Microscope photograph (4× objective) of a membrane that a urine sample was filtered through.
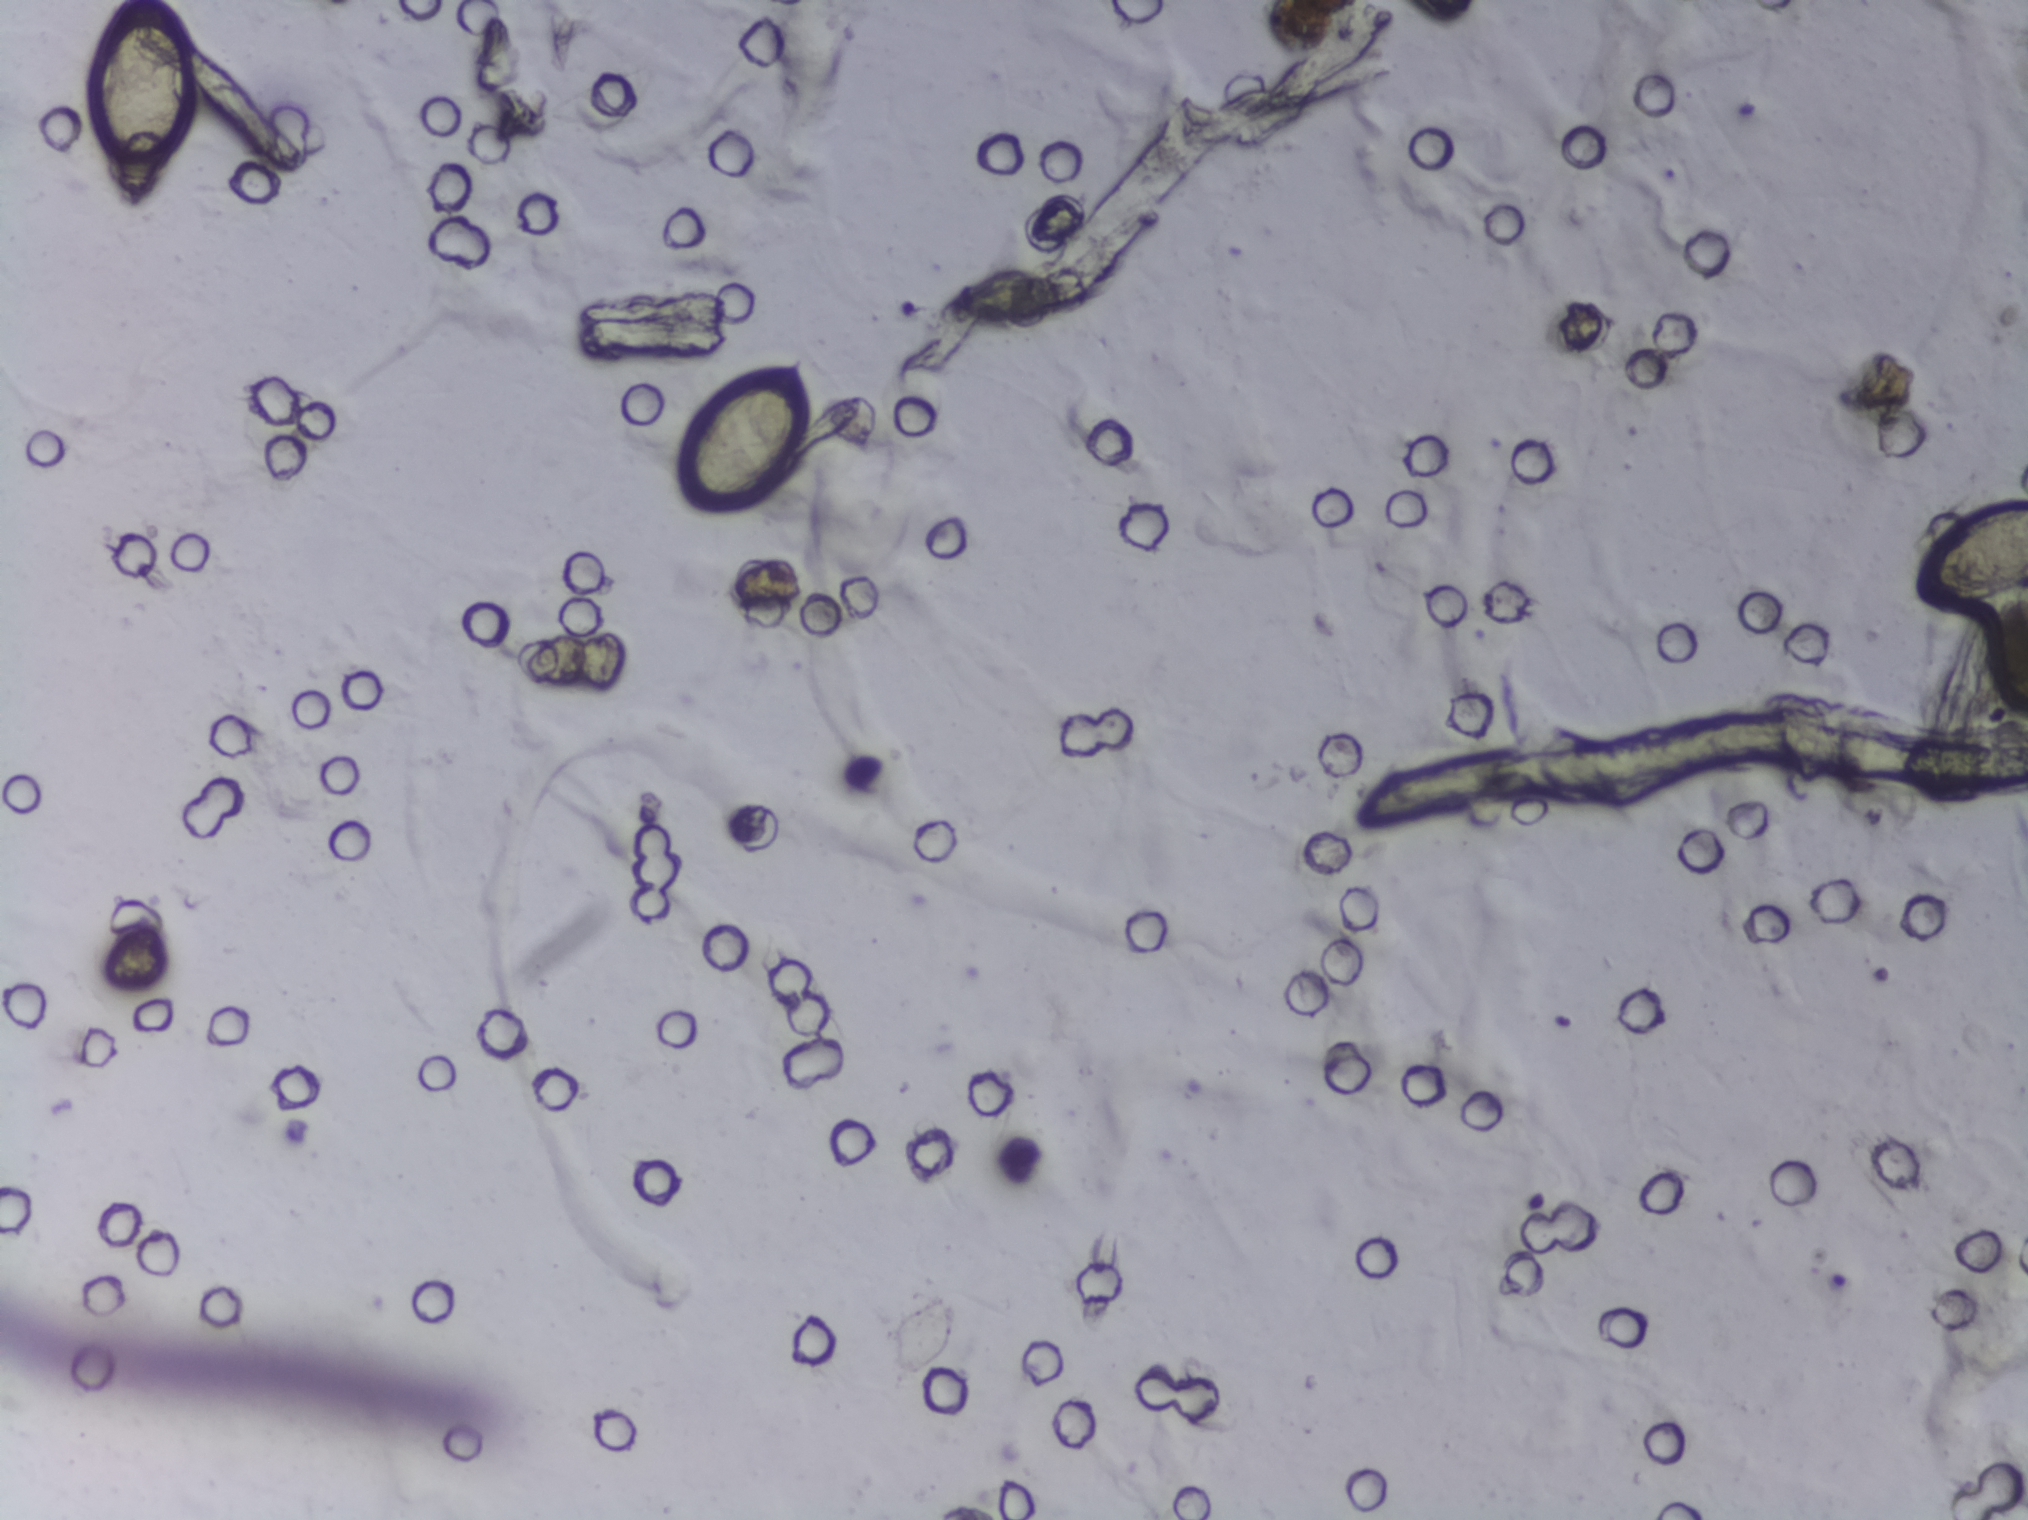
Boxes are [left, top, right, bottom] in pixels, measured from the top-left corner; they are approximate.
Outlined Schistosoma egg areas, left to right:
1. [92, 0, 195, 212] (reaching the top edge of the frame)
2. [675, 349, 811, 514]
3. [1915, 500, 2027, 604] (reaching the right edge of the frame)
Eggs that touch can end up inside the same outlined area.